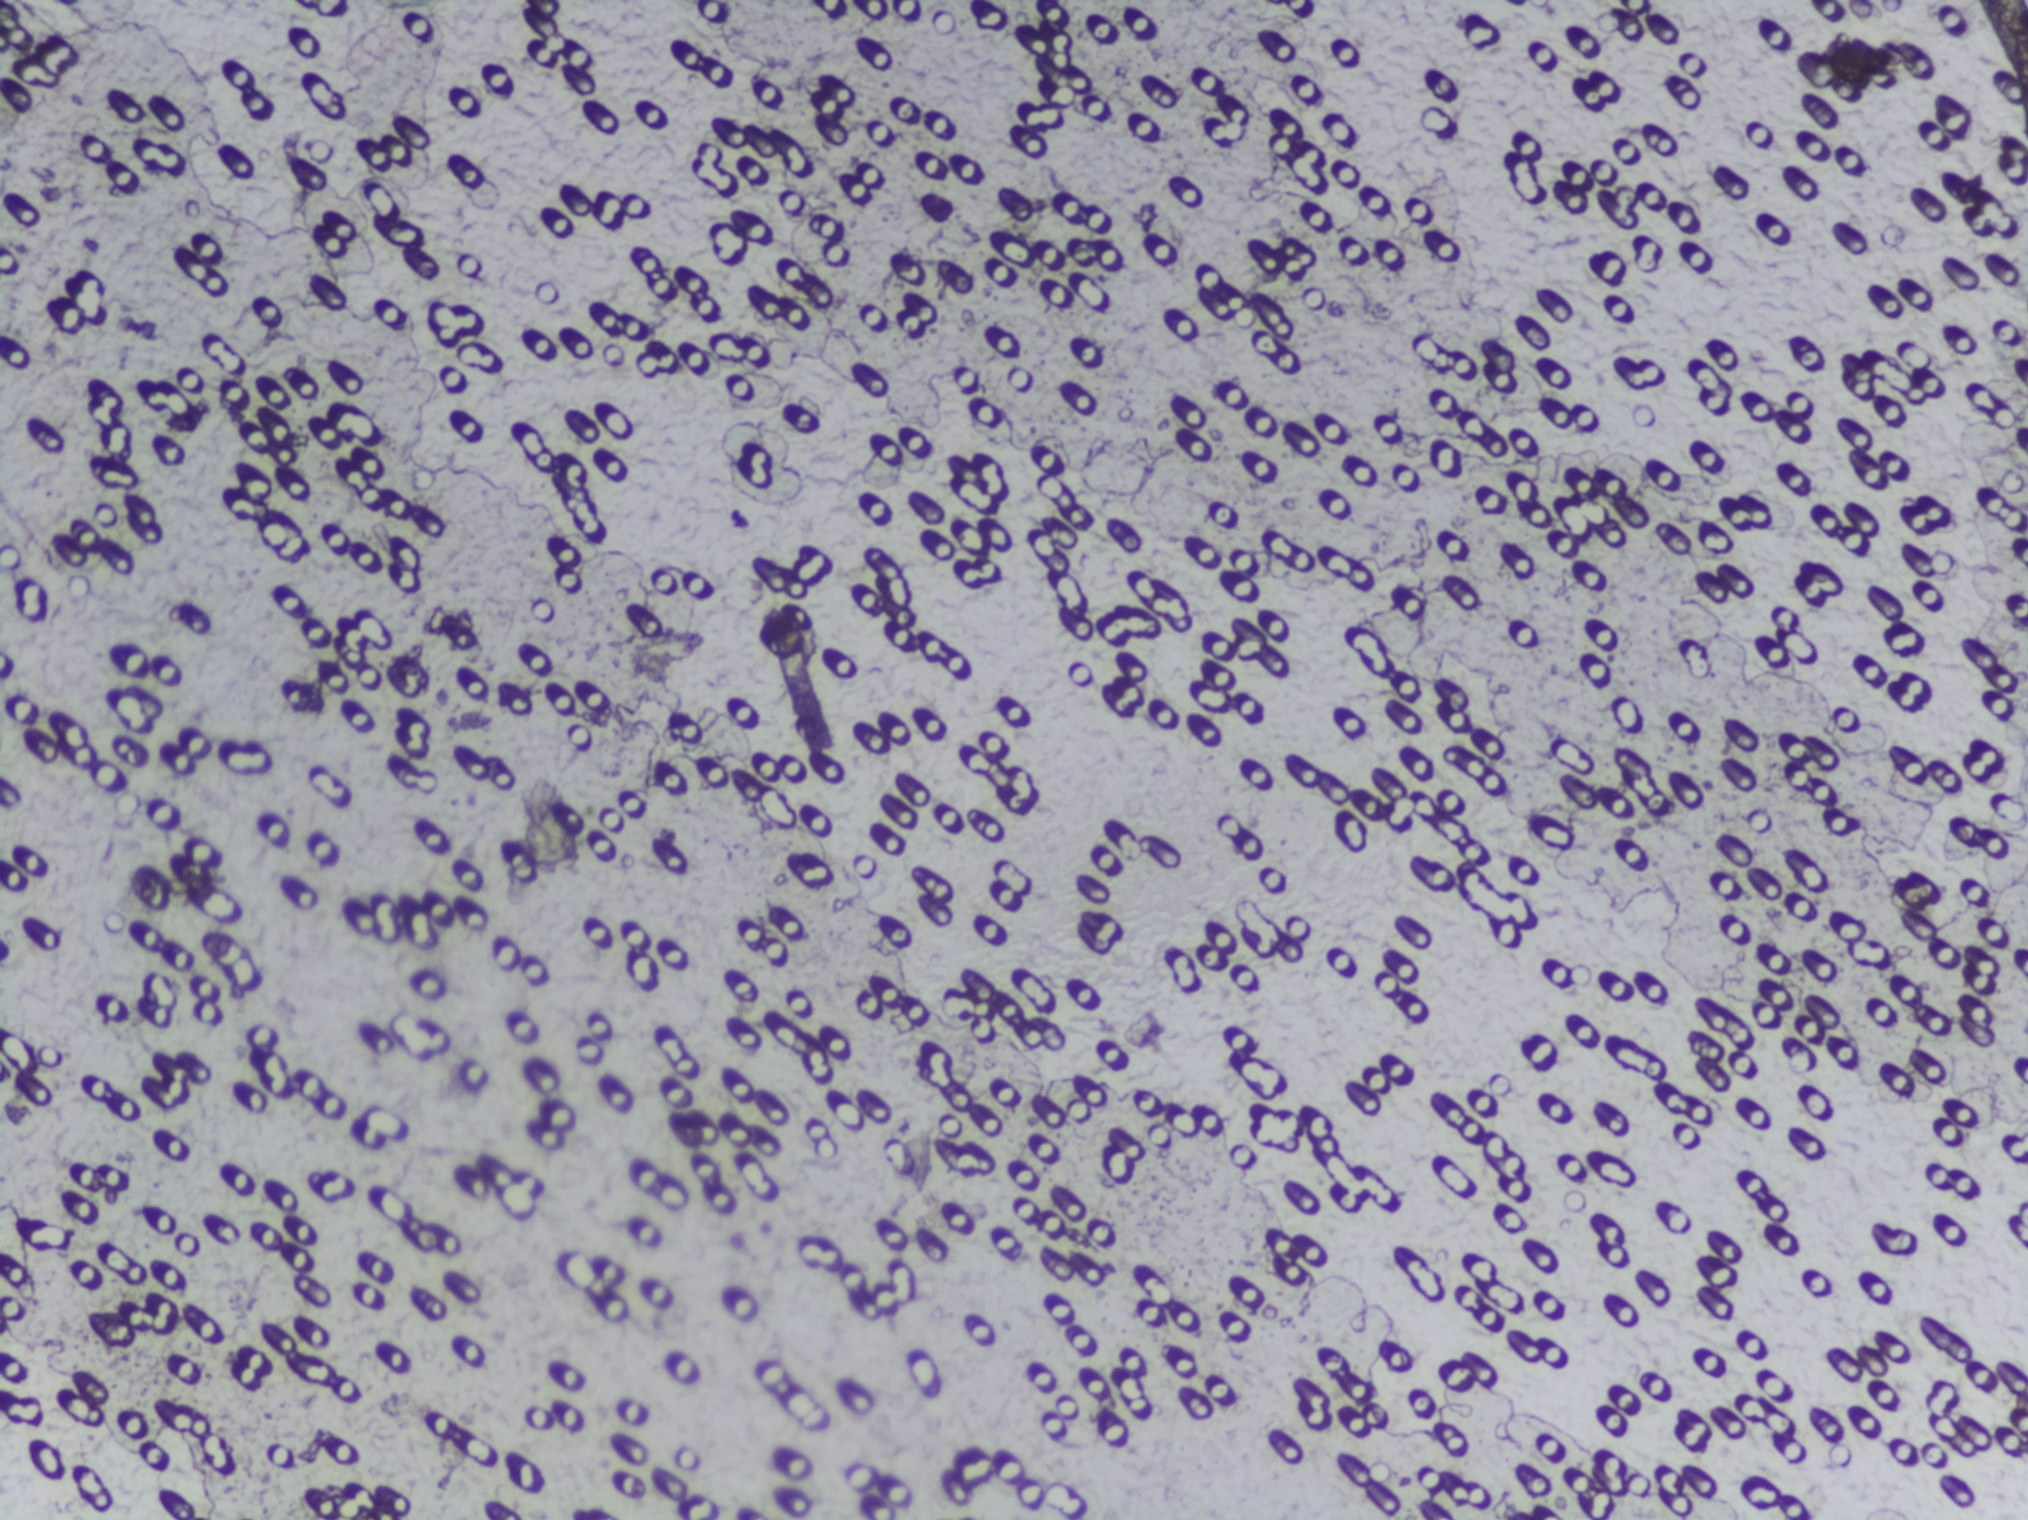
Photomicrograph of a urine filtration membrane, 4× objective.
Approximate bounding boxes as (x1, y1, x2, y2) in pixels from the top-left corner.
No area of this image was outlined as a Schistosoma egg.